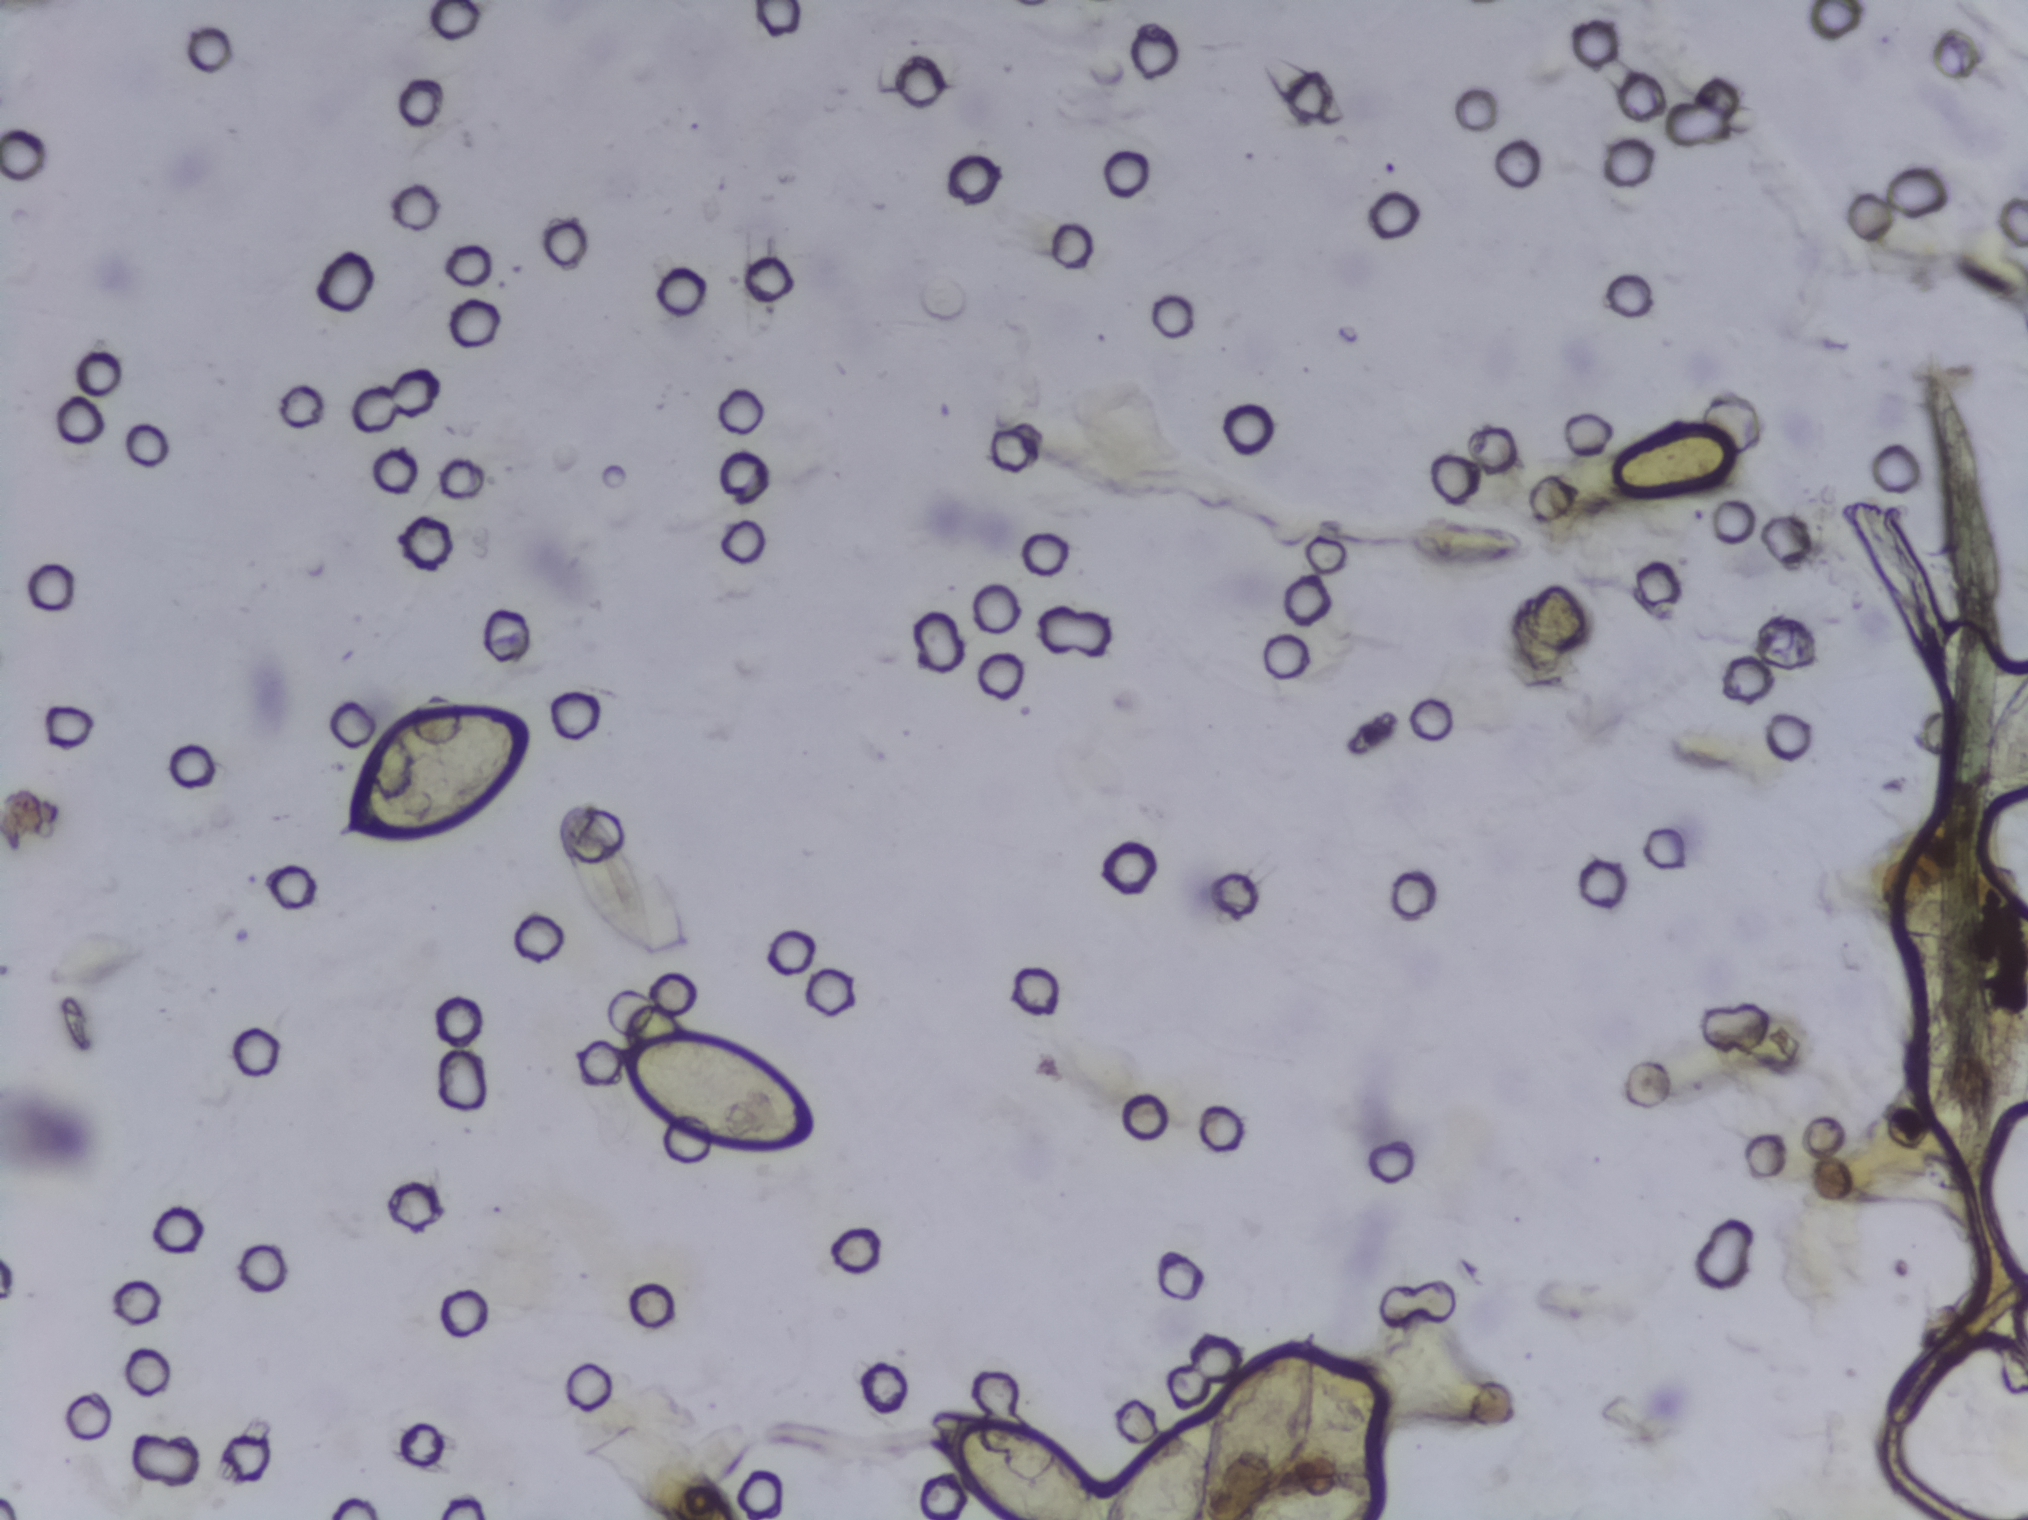
Urine filtration membrane under a 4× objective, photographed by an automated digital microscope. The field of view is about 1.5 mm × 1.1 mm.
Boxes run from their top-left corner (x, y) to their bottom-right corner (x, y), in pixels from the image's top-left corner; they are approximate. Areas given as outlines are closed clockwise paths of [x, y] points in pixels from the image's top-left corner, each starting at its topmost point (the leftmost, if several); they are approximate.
Outlined Schistosoma egg areas, left to right:
1. box (335, 690) to (528, 843)
2. box (560, 804) to (687, 957)
3. box (601, 1028) to (818, 1154)
4. outline [1312, 1324], [1320, 1335], [1325, 1388], [1314, 1438], [1297, 1467], [1370, 1469], [1383, 1479], [1383, 1506], [1373, 1519], [1000, 1519], [954, 1477], [929, 1418], [957, 1410], [988, 1412], [1050, 1442], [1099, 1492], [1106, 1516], [1123, 1470], [1160, 1430], [1215, 1404], [1241, 1360], [1256, 1349] (reaching the bottom edge of the frame)
5. box (1979, 672) to (2027, 806) (reaching the right edge of the frame)
The marked pixels themselves, not the boxes and the outline around them, cover about 3.2% of the image. A single outlined area may contain several eggs.